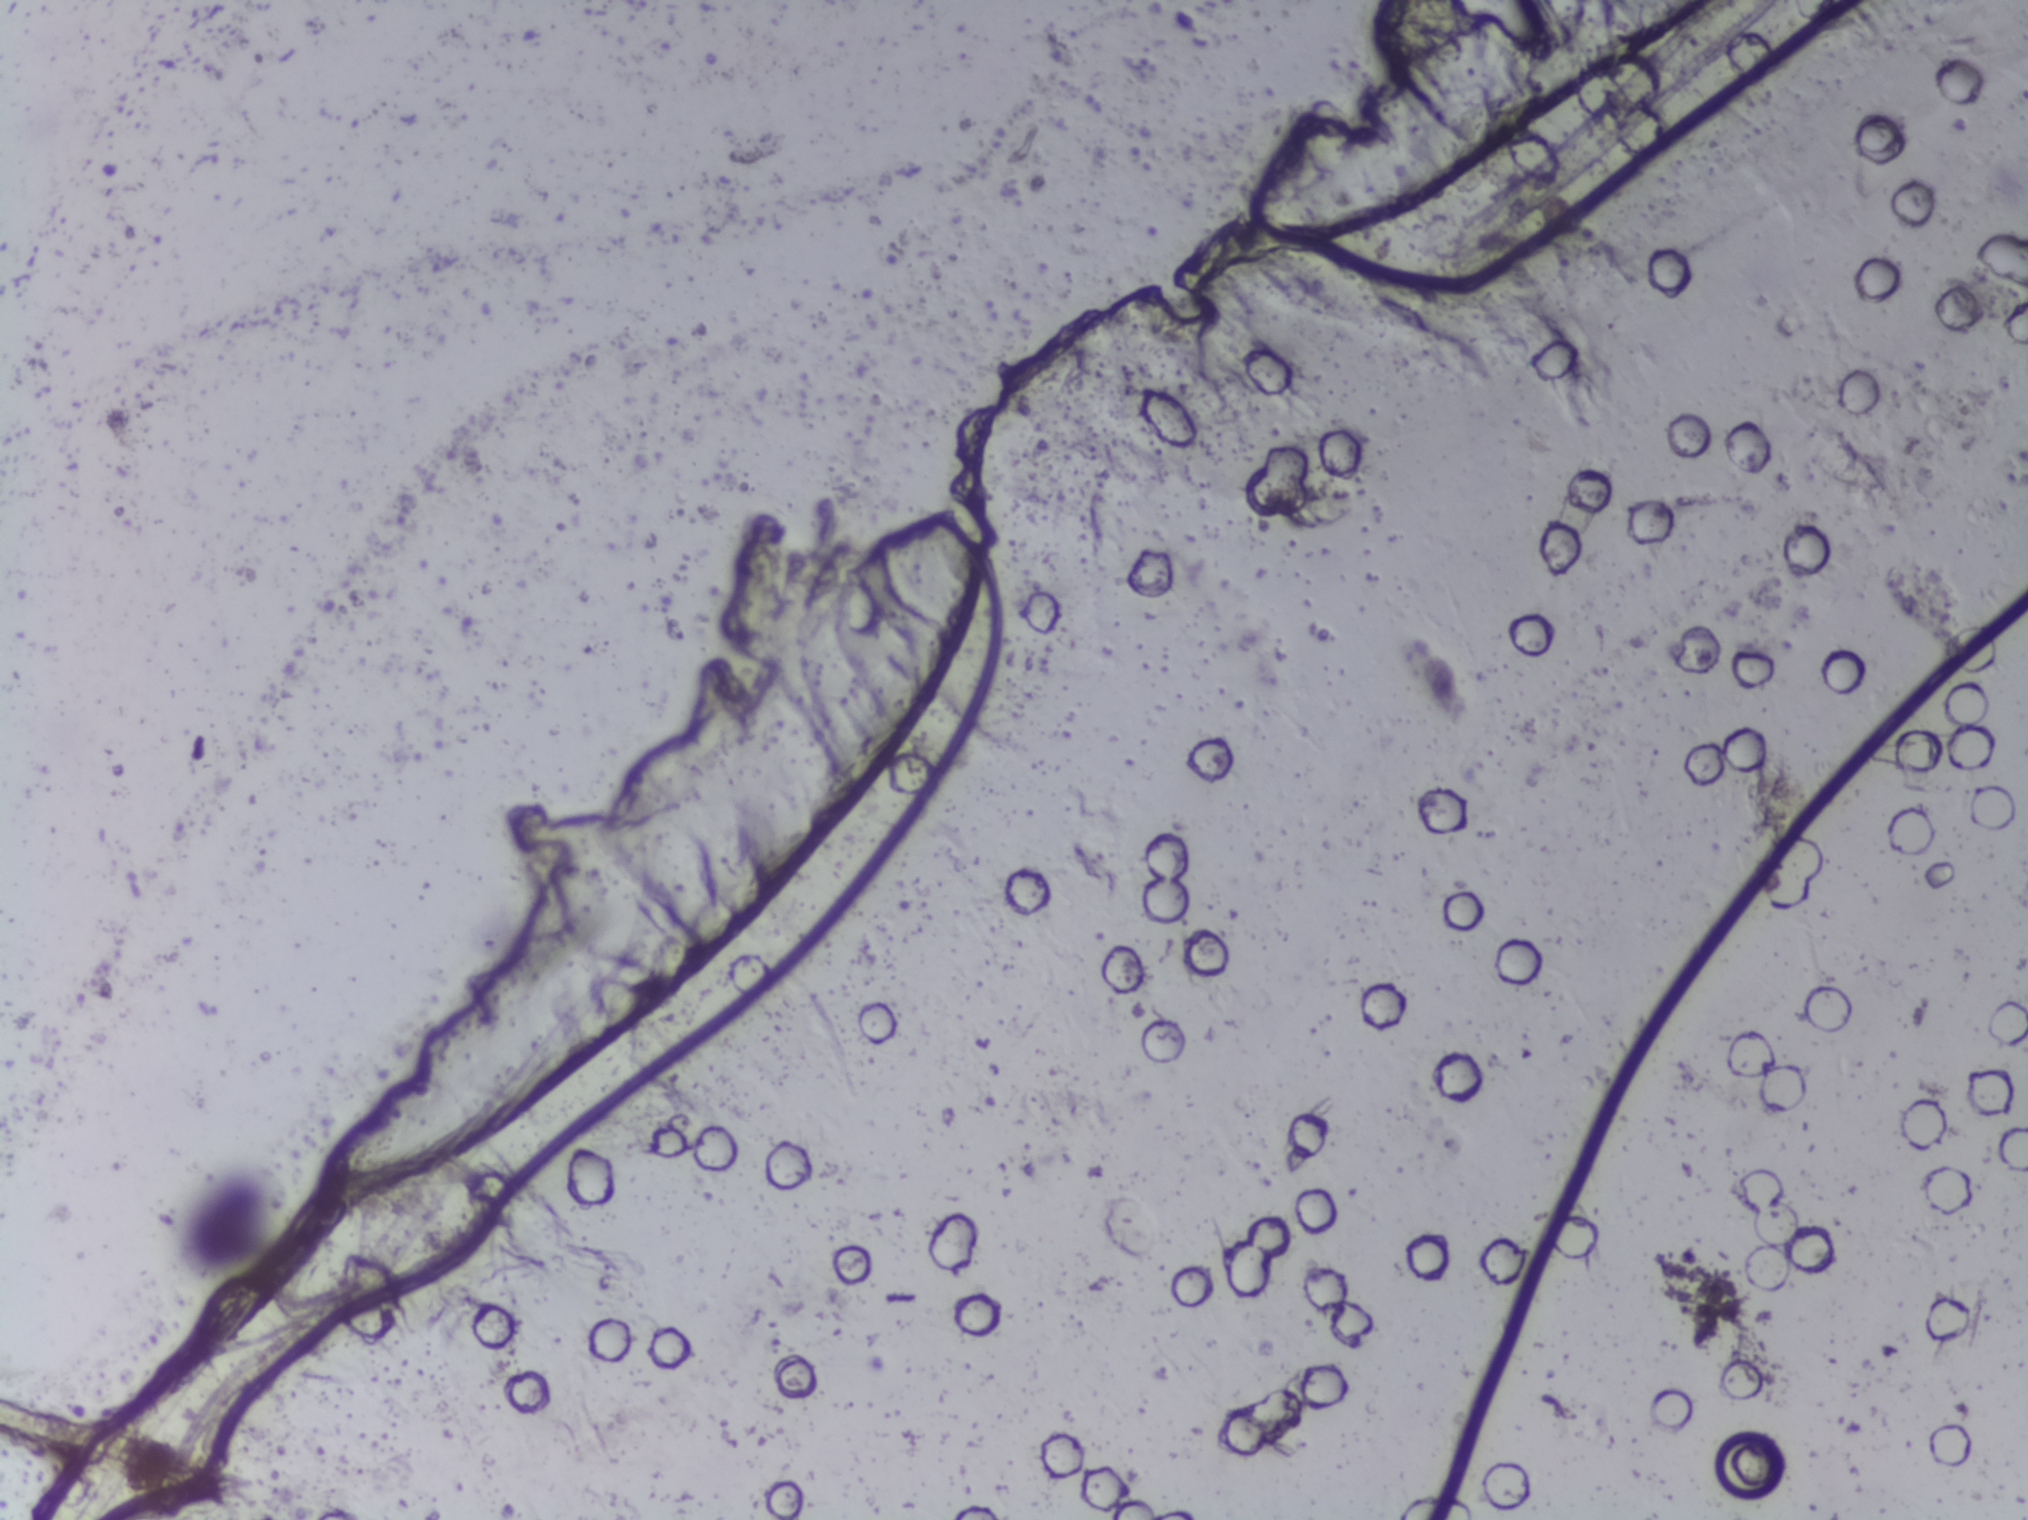
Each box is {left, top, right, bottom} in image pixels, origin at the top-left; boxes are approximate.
The expert annotation outlines no Schistosoma egg in this image.
Photograph from an automated digital microscope: urine filter membrane, 4× objective.